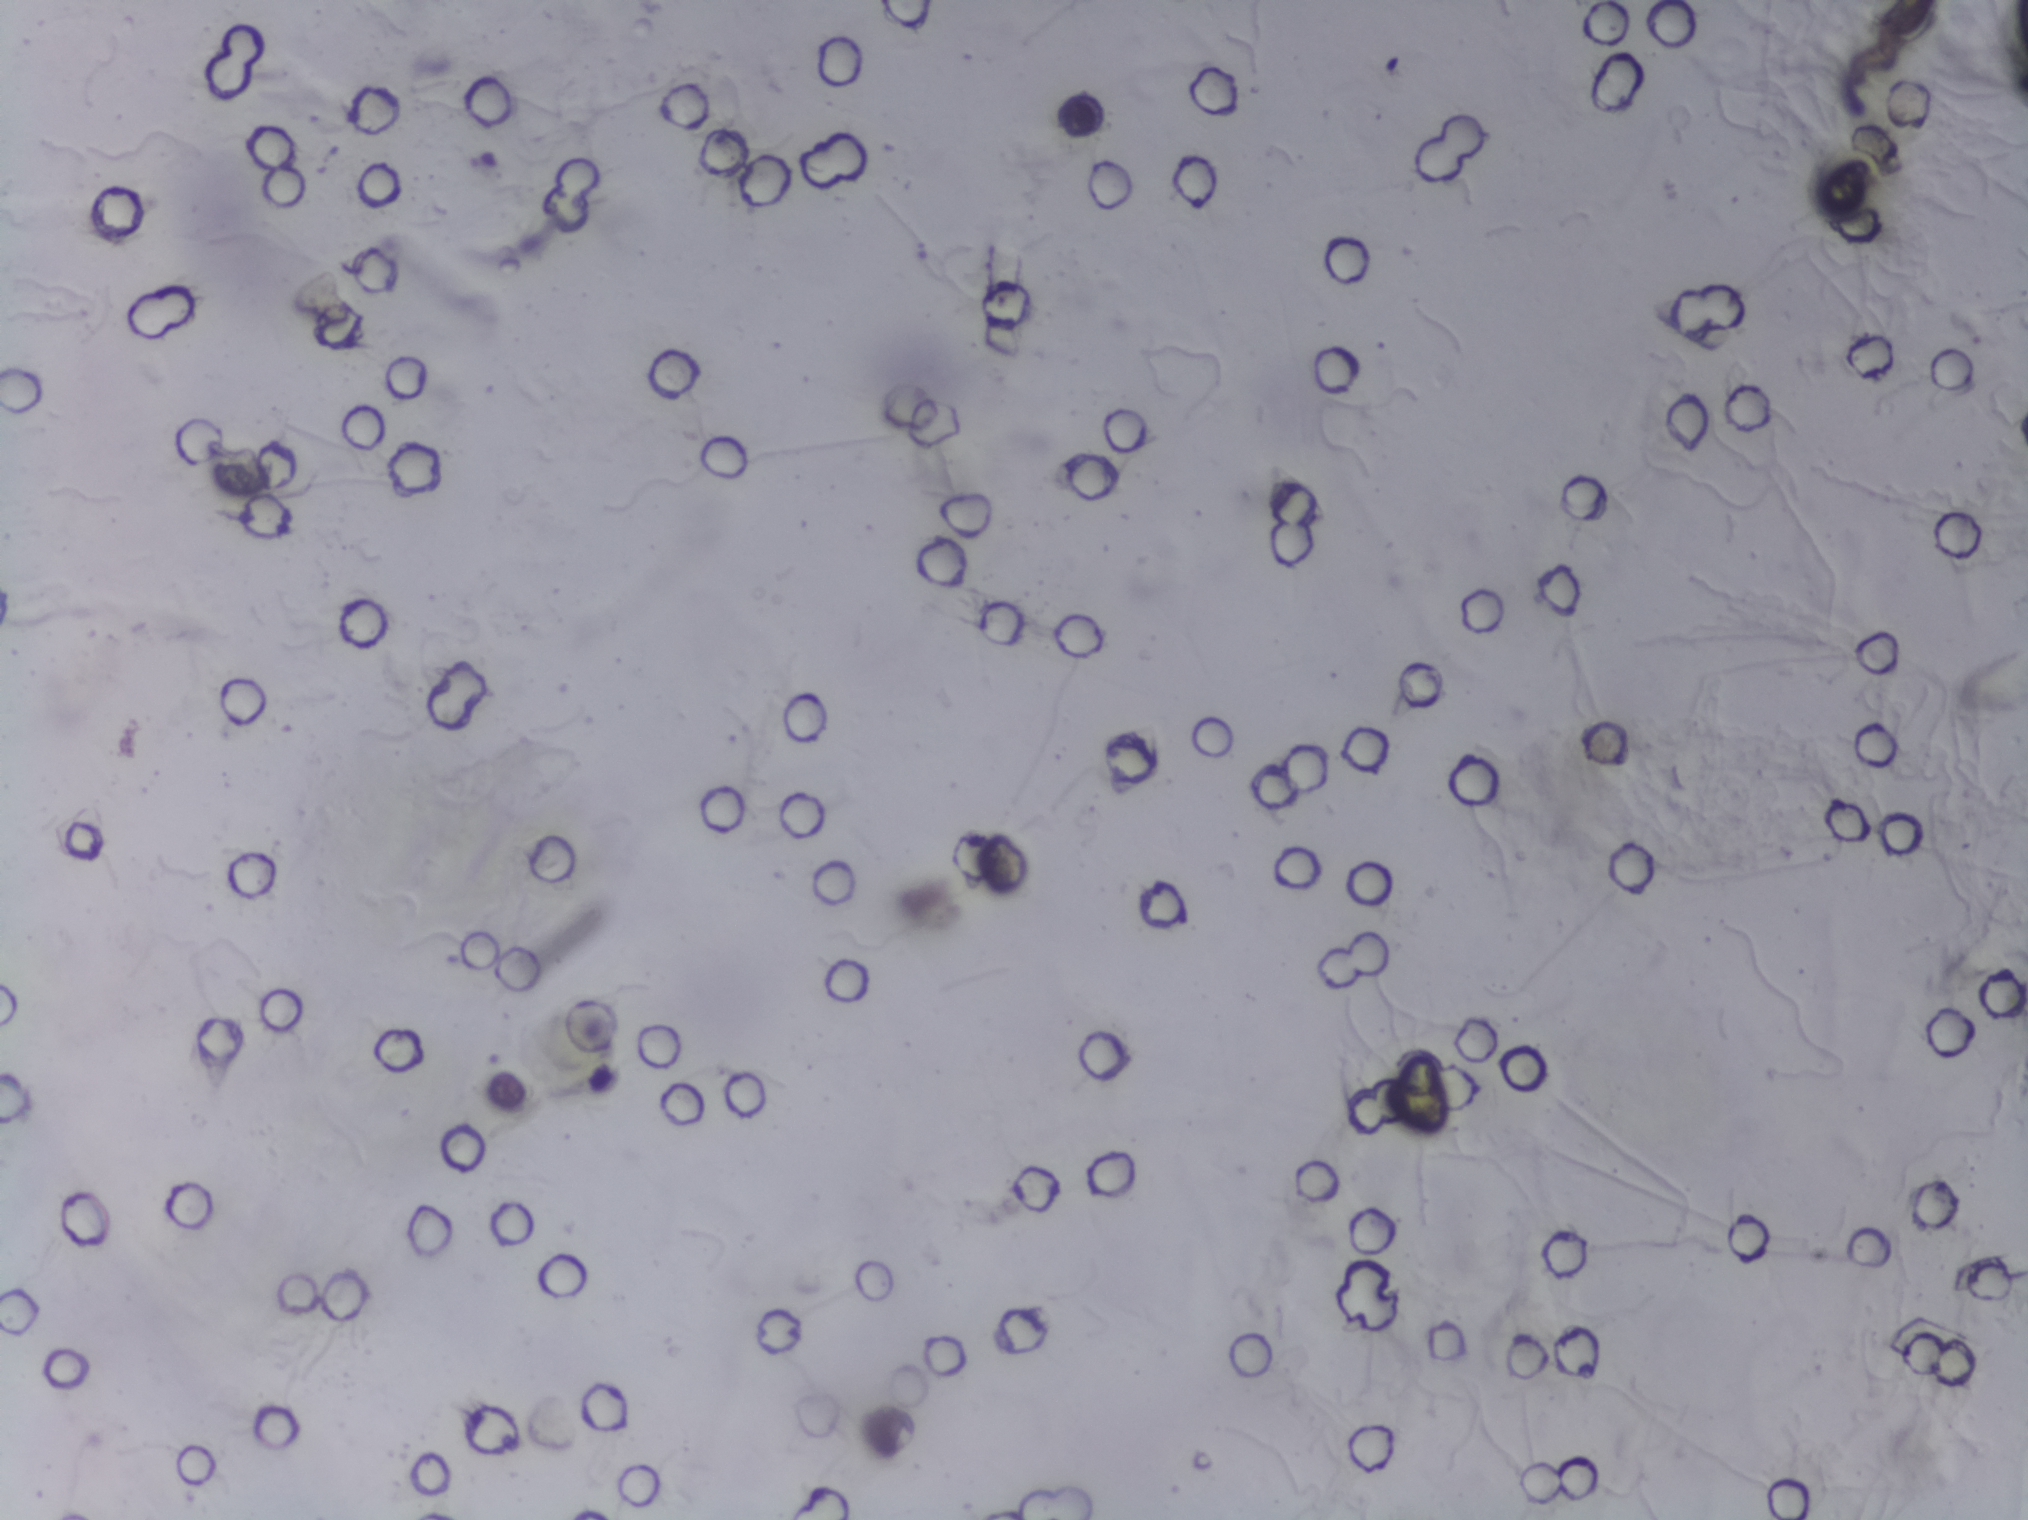
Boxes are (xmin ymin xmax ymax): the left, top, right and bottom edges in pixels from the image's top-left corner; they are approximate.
No area of this image was outlined as a Schistosoma egg.
Urine filtration membrane under a 4× objective, photographed by an automated digital microscope. Field of view: about 1.5 mm wide and 1.1 mm high.